Urine filtration membrane under a 4× objective, photographed by an automated digital microscope.
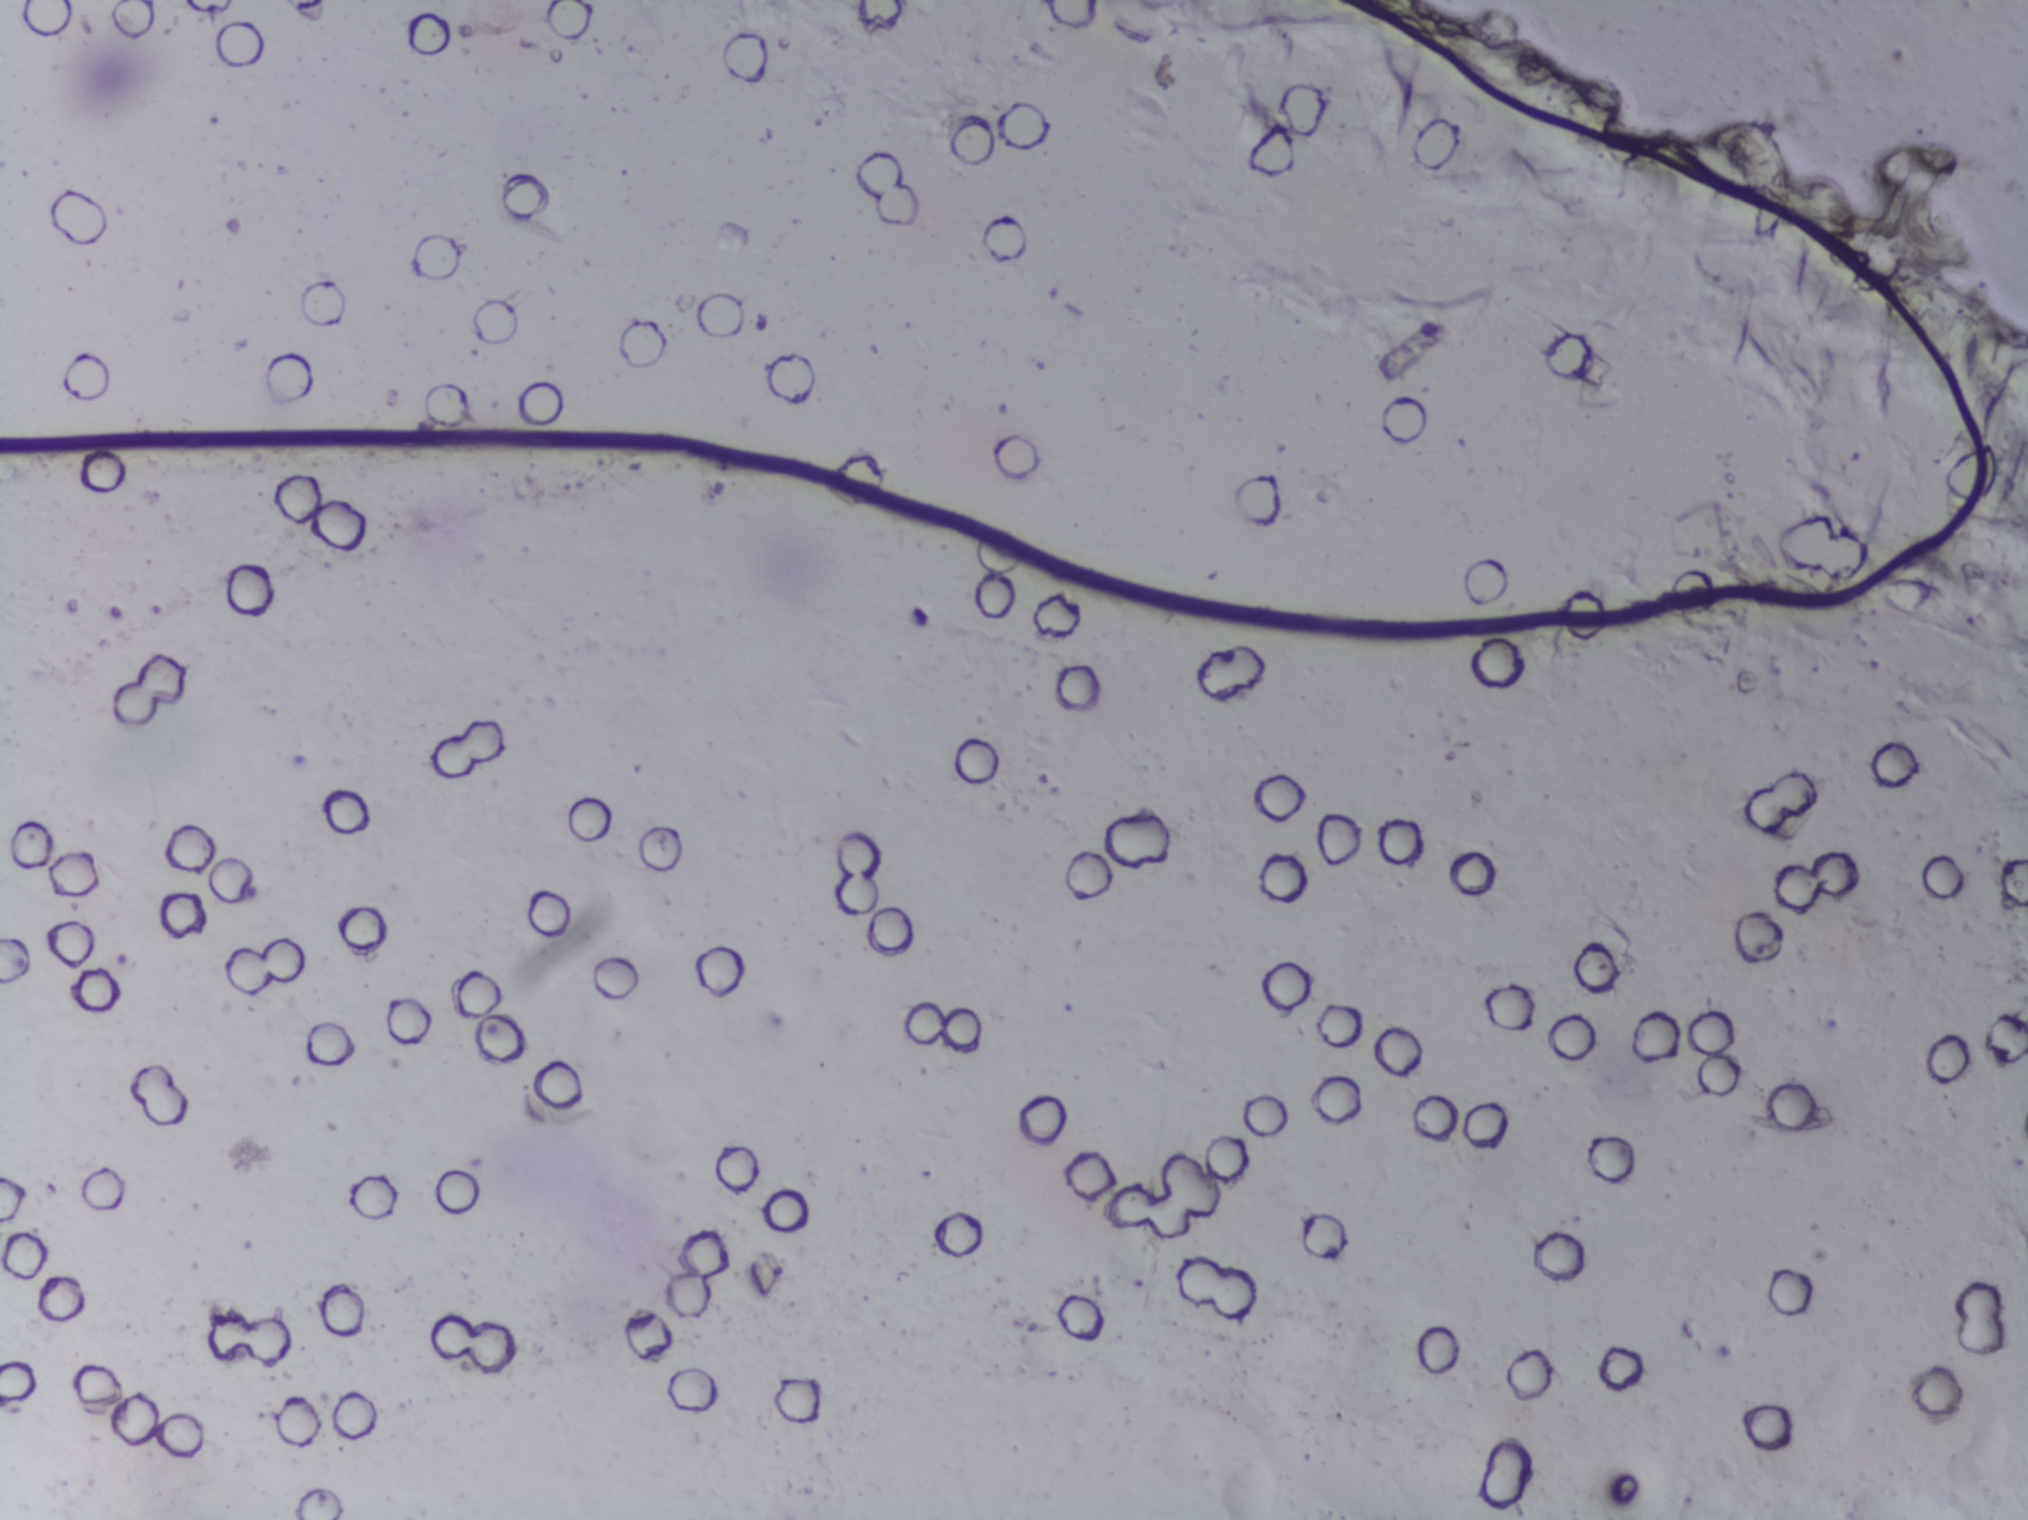
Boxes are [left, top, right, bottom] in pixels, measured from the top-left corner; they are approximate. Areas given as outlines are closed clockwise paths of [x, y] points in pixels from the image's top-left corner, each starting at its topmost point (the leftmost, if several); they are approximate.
No area of this image was outlined as a Schistosoma egg.